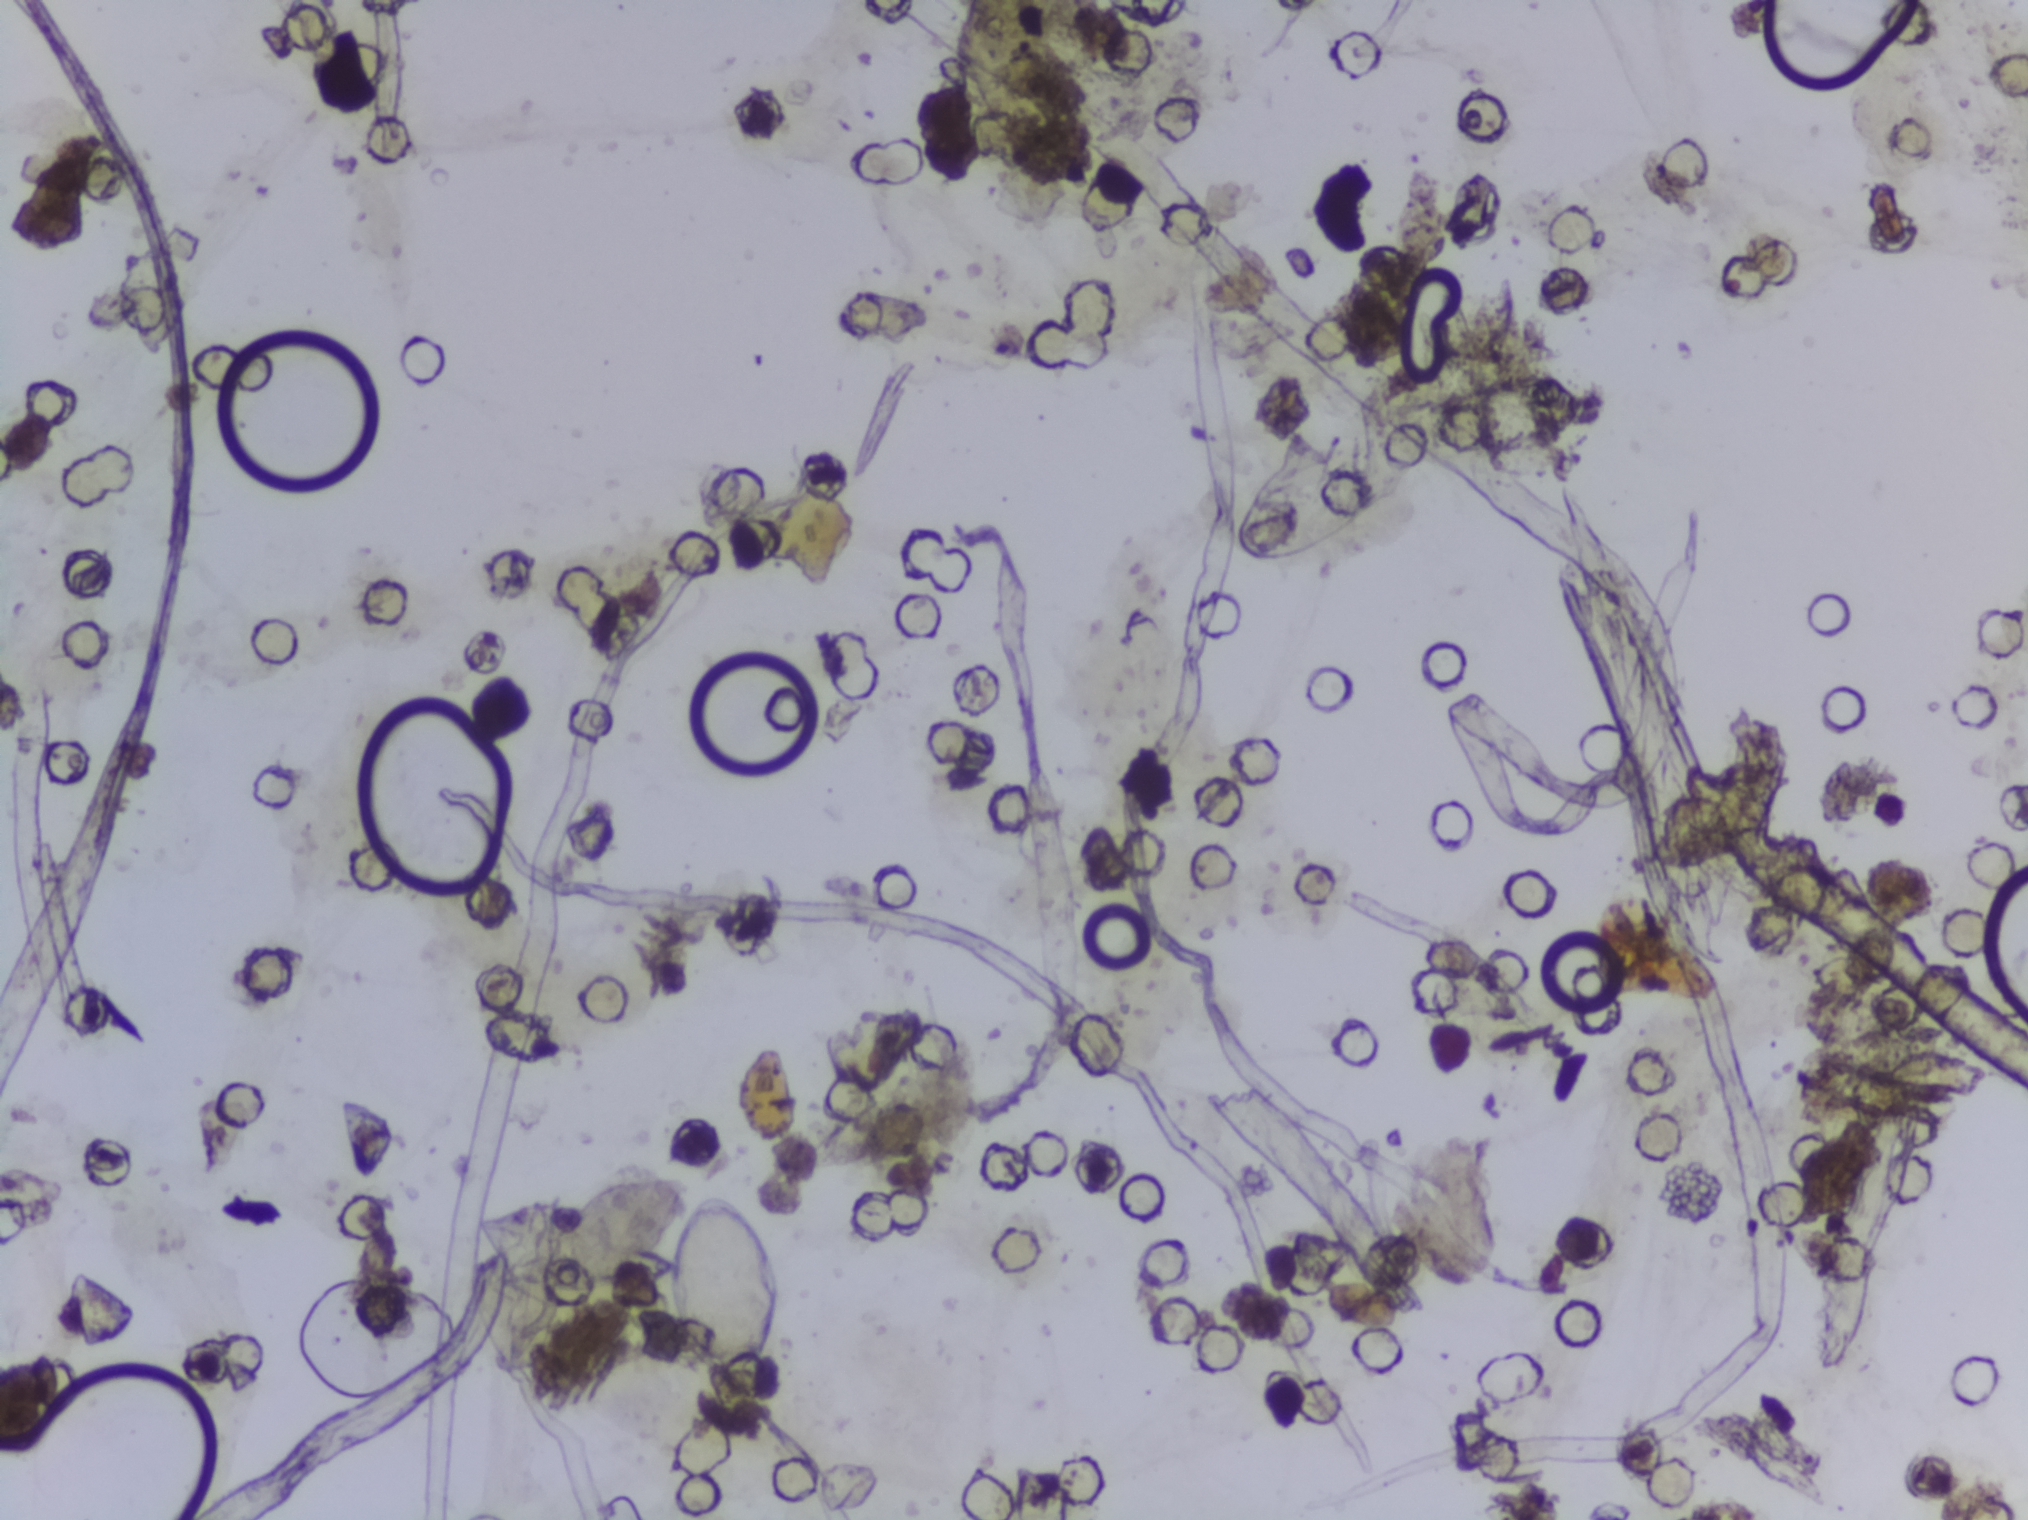
Microscope photograph (4× objective) of a membrane that a urine sample was filtered through.
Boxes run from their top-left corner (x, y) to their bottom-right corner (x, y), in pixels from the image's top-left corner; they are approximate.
Schistosoma eggs, outlined areas: (565, 1173) to (690, 1283); (666, 1194) to (779, 1409). About 0.9% of the image's pixels are marked (the marked pixels themselves, not the boxes around them). Eggs that touch can end up inside the same outlined area.